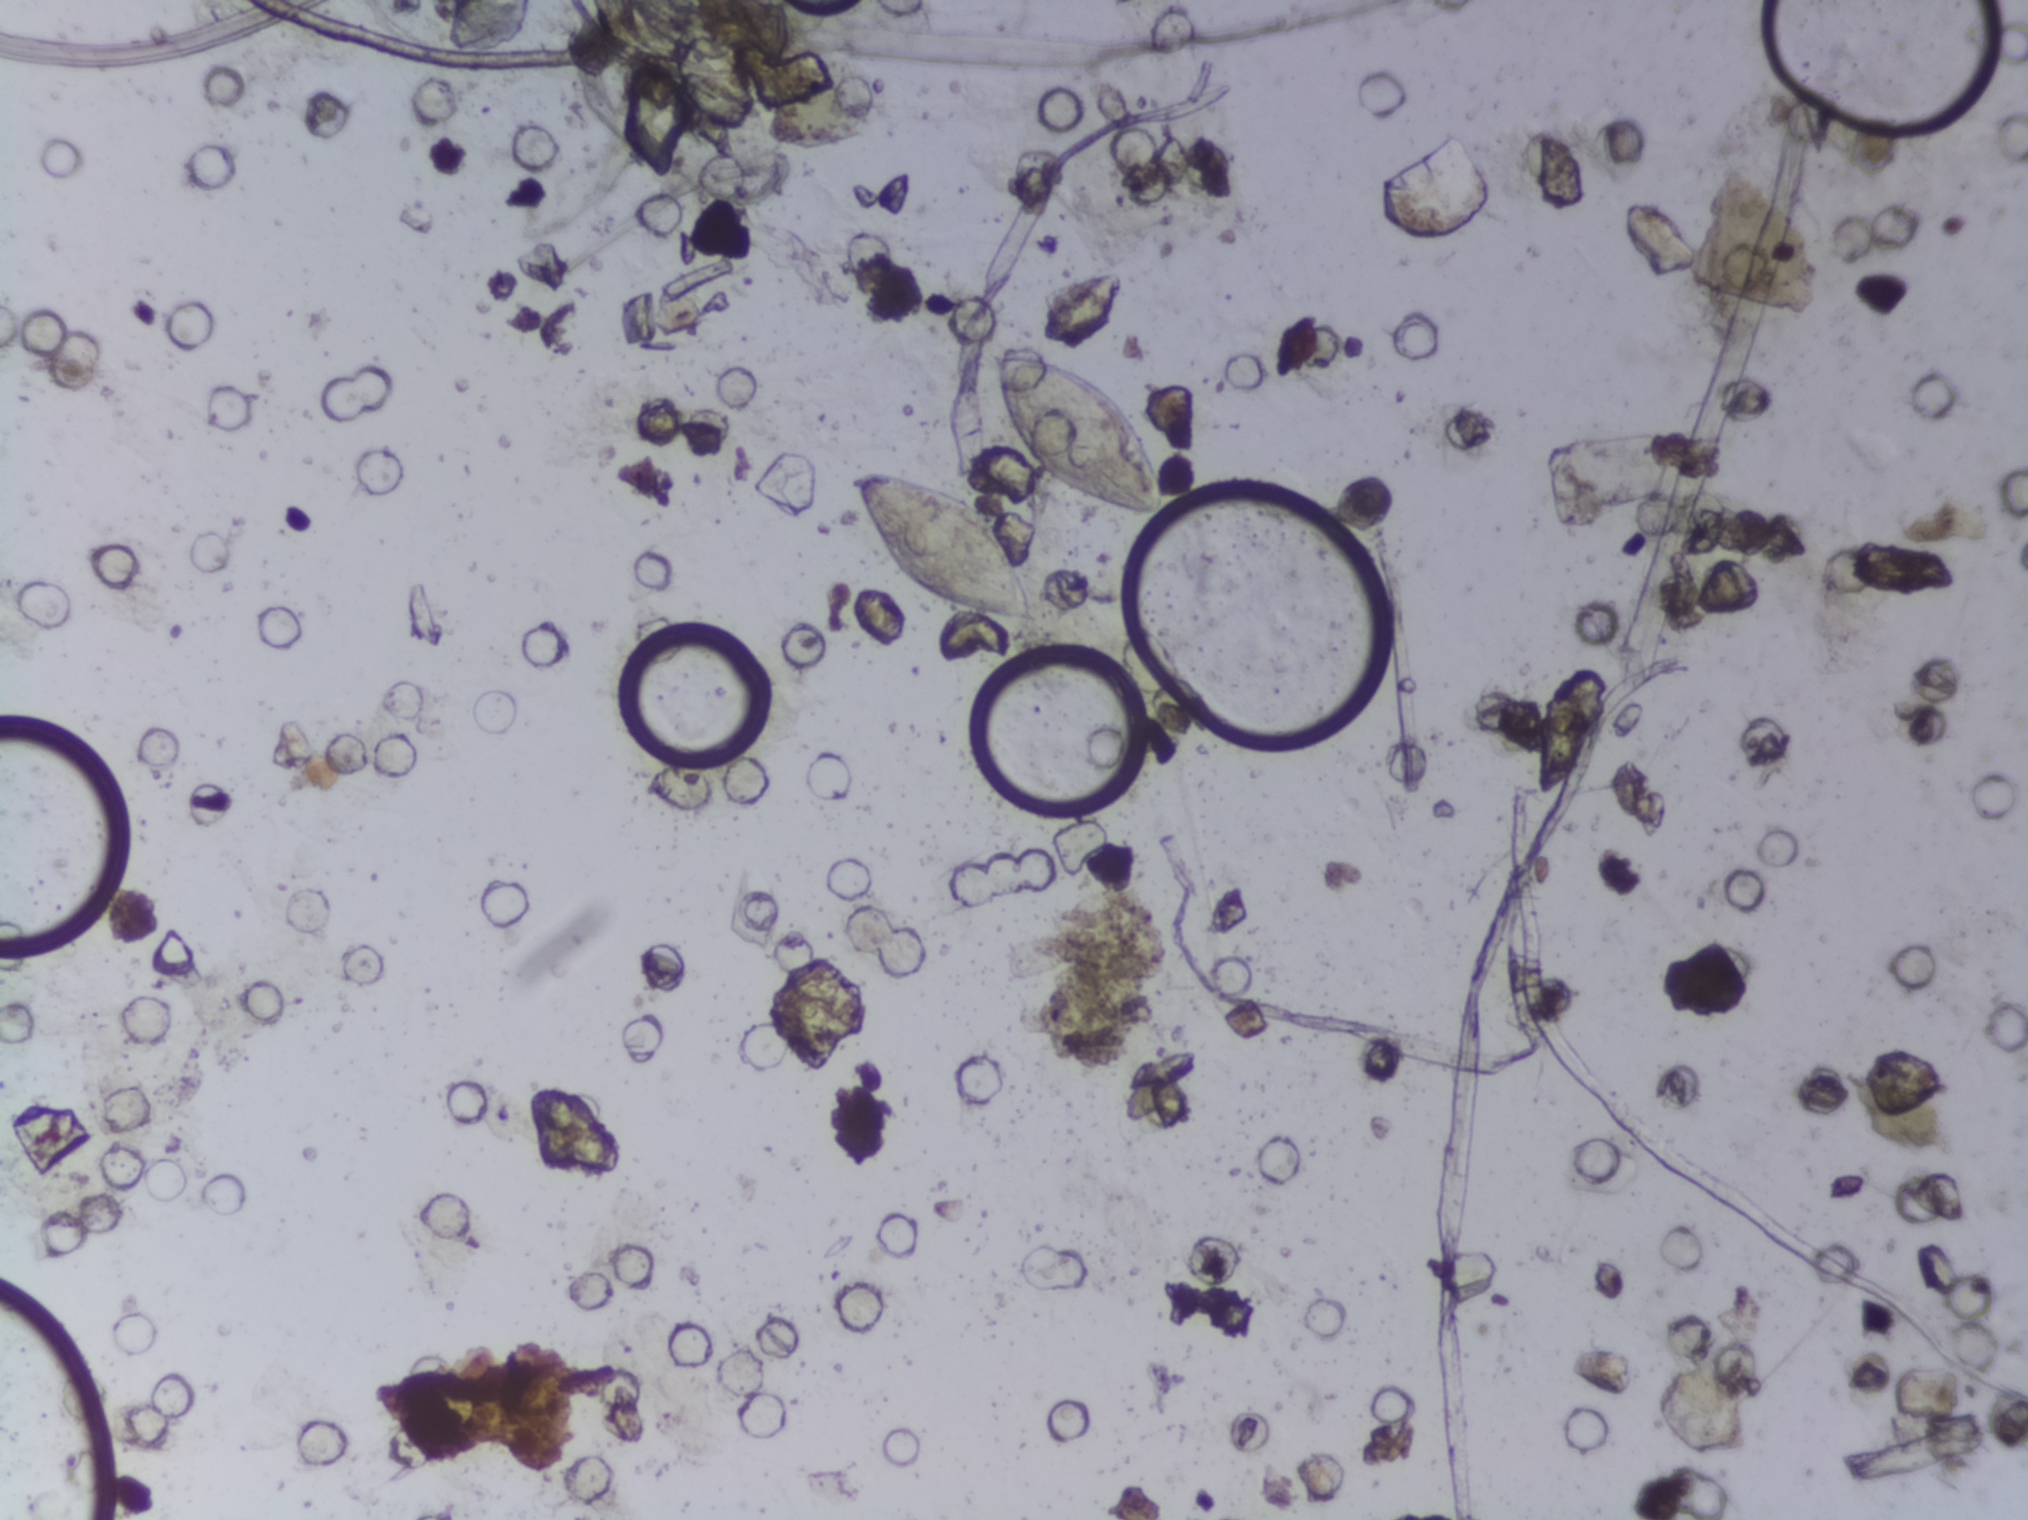
Photomicrograph of a urine filtration membrane, 4× objective.
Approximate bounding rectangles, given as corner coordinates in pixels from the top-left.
Schistosoma eggs are outlined in two areas of this image, listed from left to right: (x1=853, y1=468, x2=1041, y2=627) and (x1=991, y1=351, x2=1169, y2=520). An outlined area can hold more than one egg.